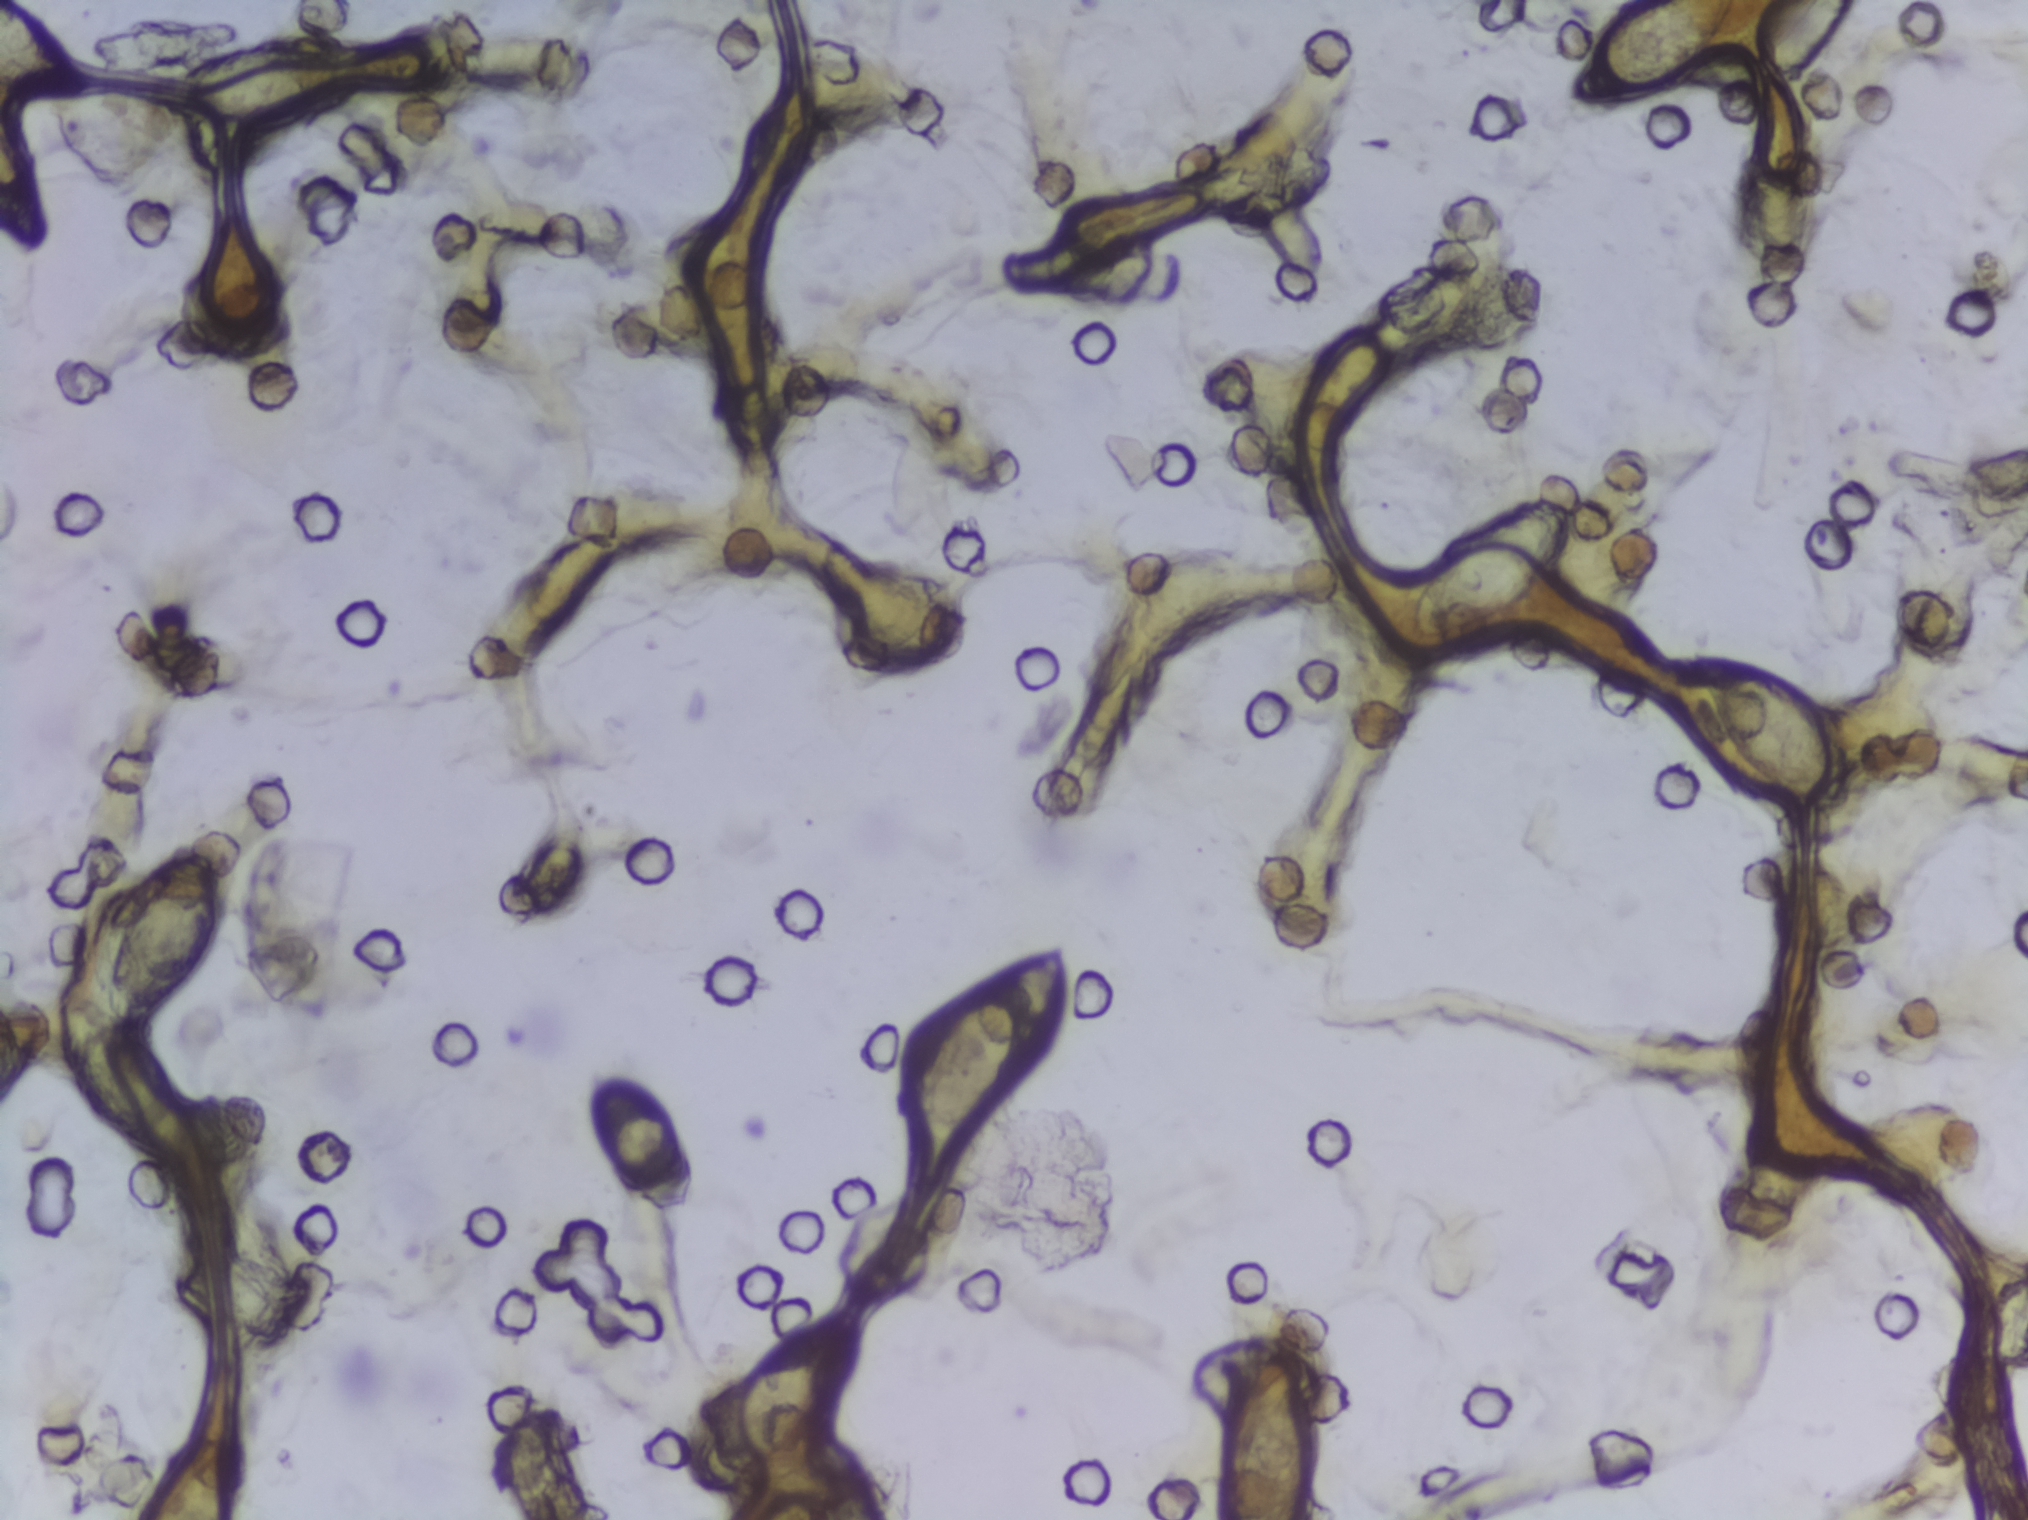
Microscope photograph (4× objective) of a membrane that a urine sample was filtered through.
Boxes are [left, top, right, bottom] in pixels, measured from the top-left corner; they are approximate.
Areas outlined as Schistosoma eggs: [0, 0, 91, 98] (reaching the left and top edges of the frame); [0, 97, 49, 250] (reaching the left edge of the frame); [51, 842, 228, 1176]; [140, 1432, 247, 1519] (reaching the bottom edge of the frame); [153, 43, 371, 128]; [588, 1067, 693, 1215]; [691, 1309, 866, 1494]; [906, 945, 1075, 1138]; [1165, 140, 1336, 223]; [1219, 1337, 1319, 1519] (reaching the bottom edge of the frame); [1377, 258, 1550, 353]; [1411, 498, 1577, 642]; [1564, 0, 1734, 109] (reaching the top edge of the frame); [1688, 649, 1849, 805]; [1751, 114, 1810, 258]; [1766, 0, 1851, 80] (reaching the top edge of the frame). Eggs that touch can end up inside the same outlined area. A marked egg may occasionally be S. mansoni rather than S. haematobium.